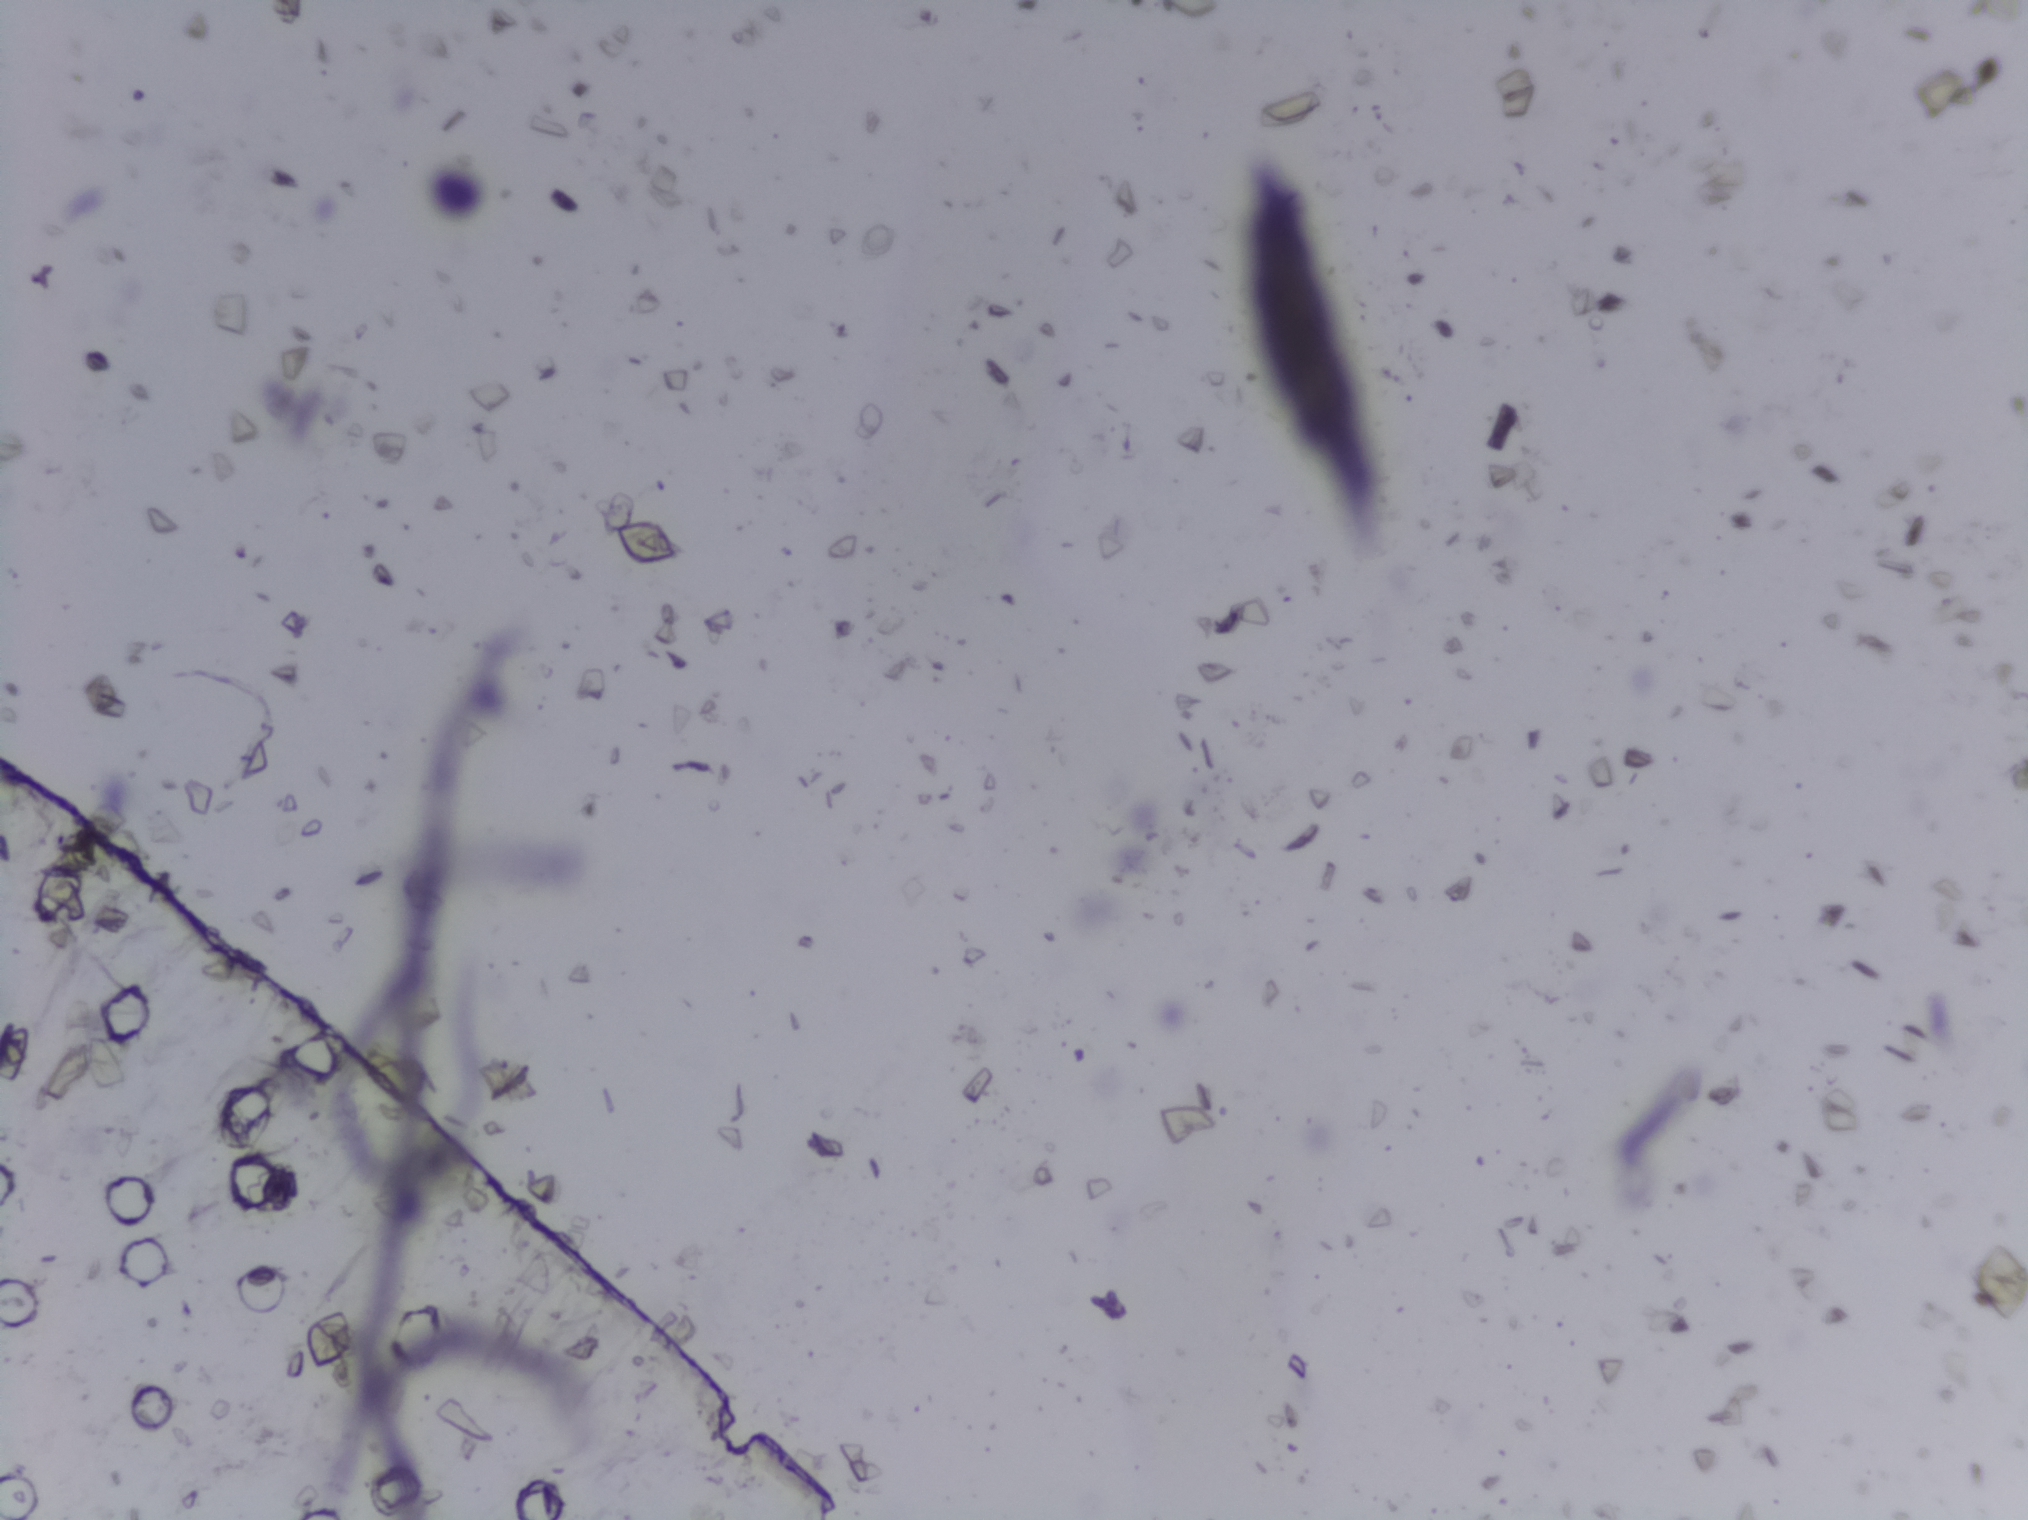
Photomicrograph of a urine filtration membrane, 4× objective.
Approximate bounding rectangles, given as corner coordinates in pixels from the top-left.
No Schistosoma egg is outlined in this image's expert annotation.